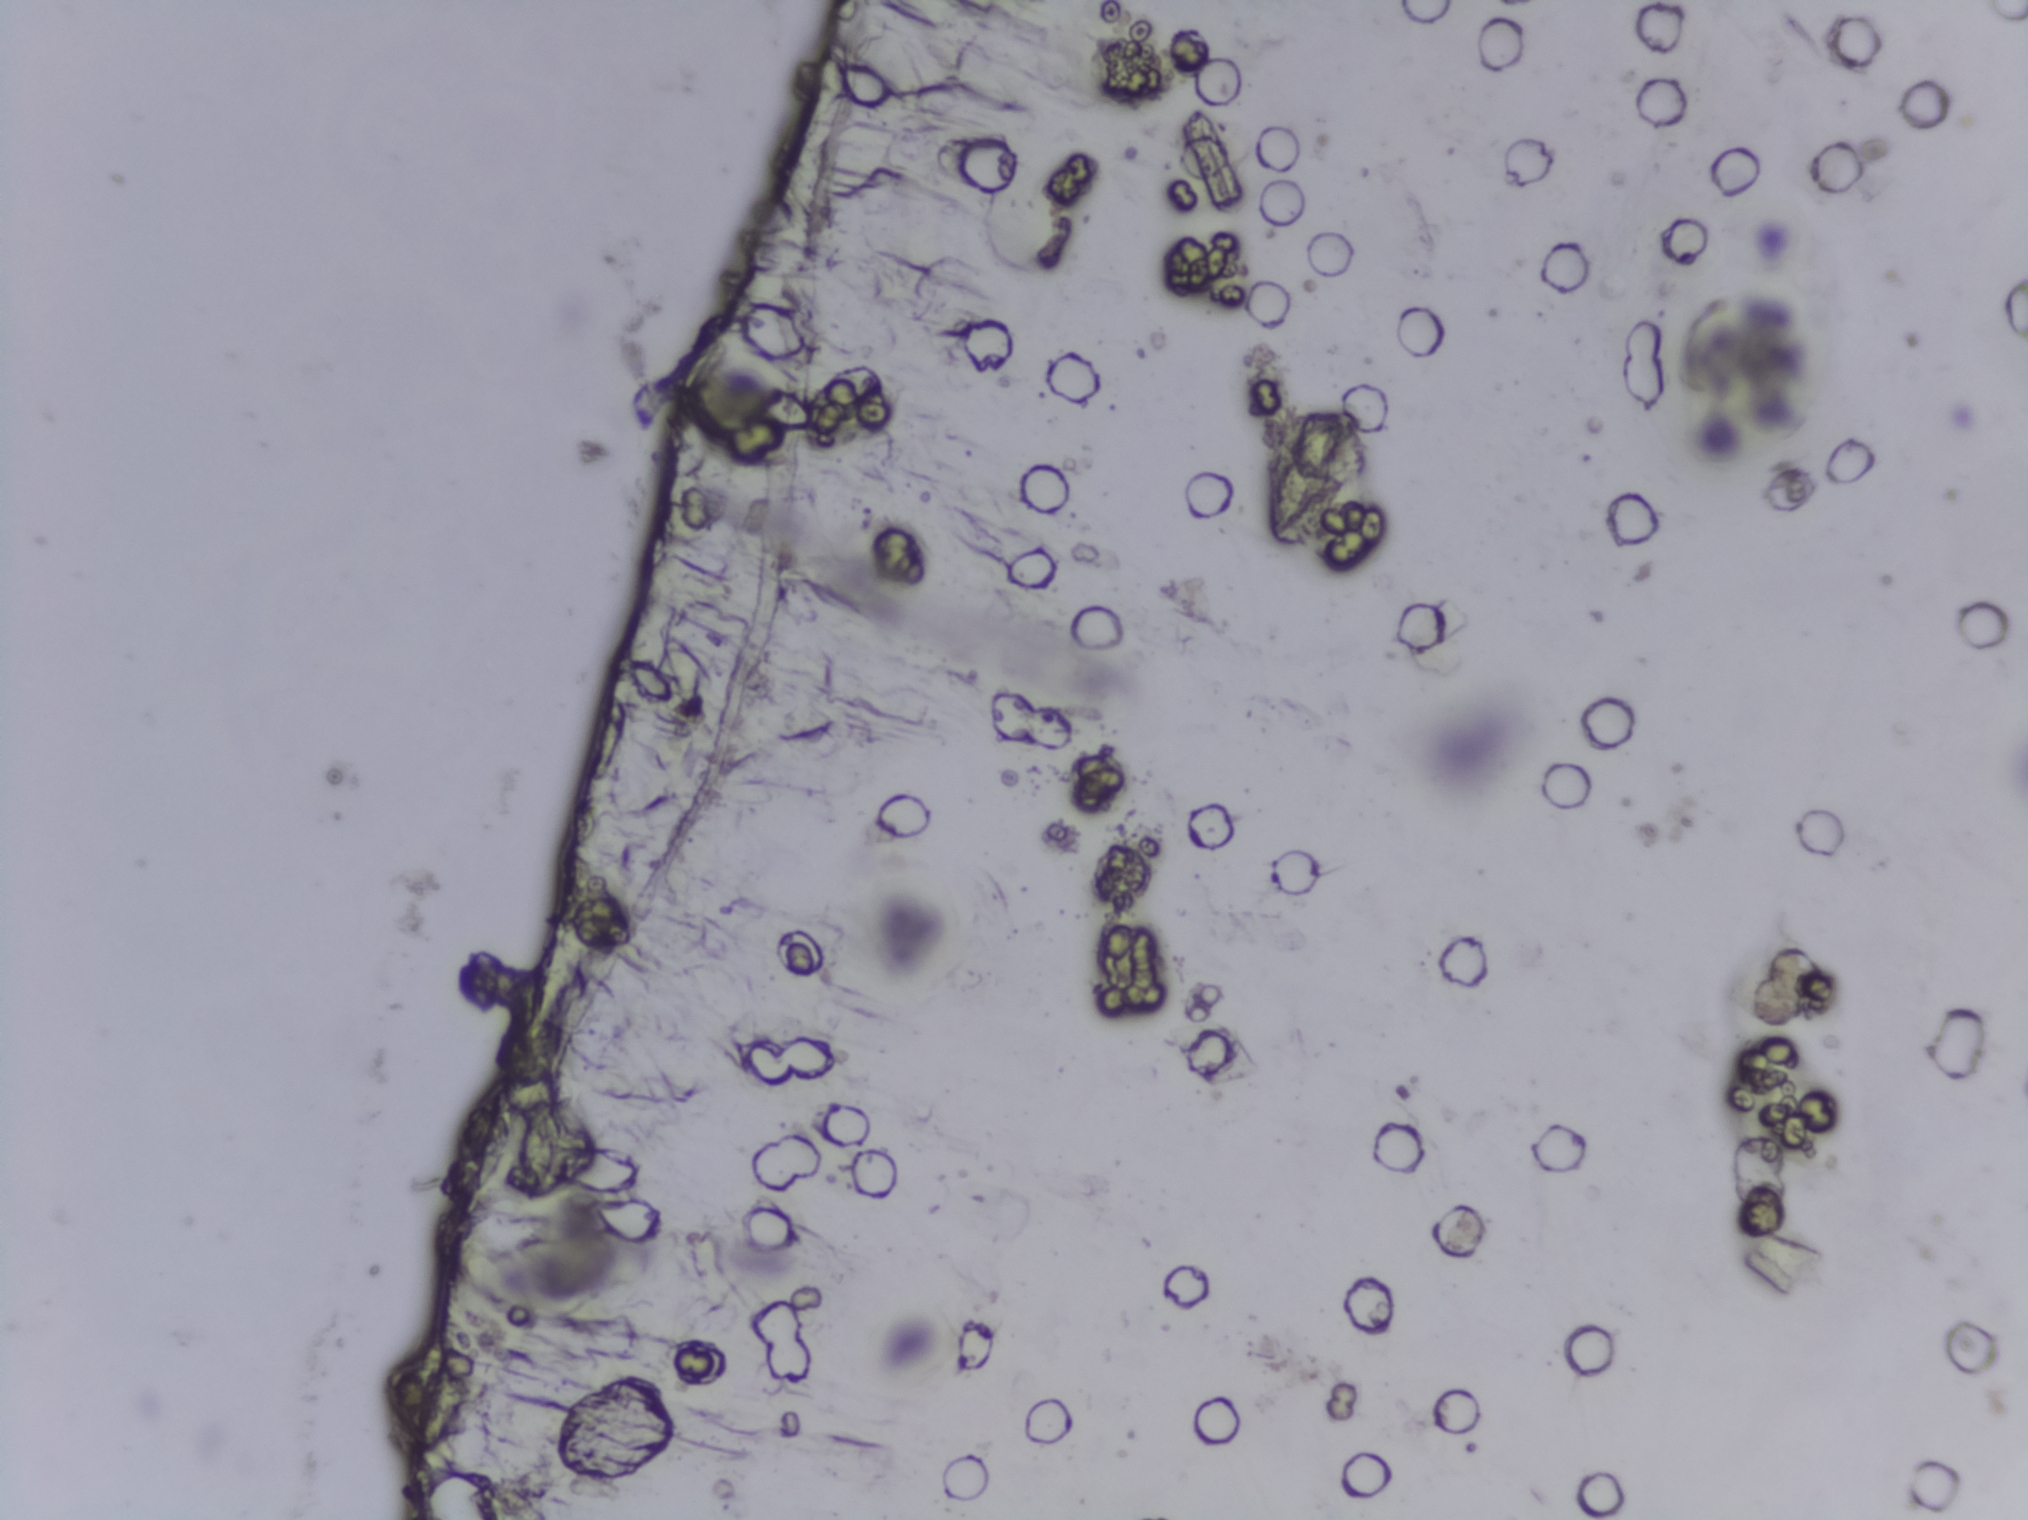
One field of view of a urine filter membrane, 4× objective, 2028 × 1520 pixels.
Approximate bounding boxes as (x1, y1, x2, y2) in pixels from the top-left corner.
The expert annotation outlines no Schistosoma egg in this image.